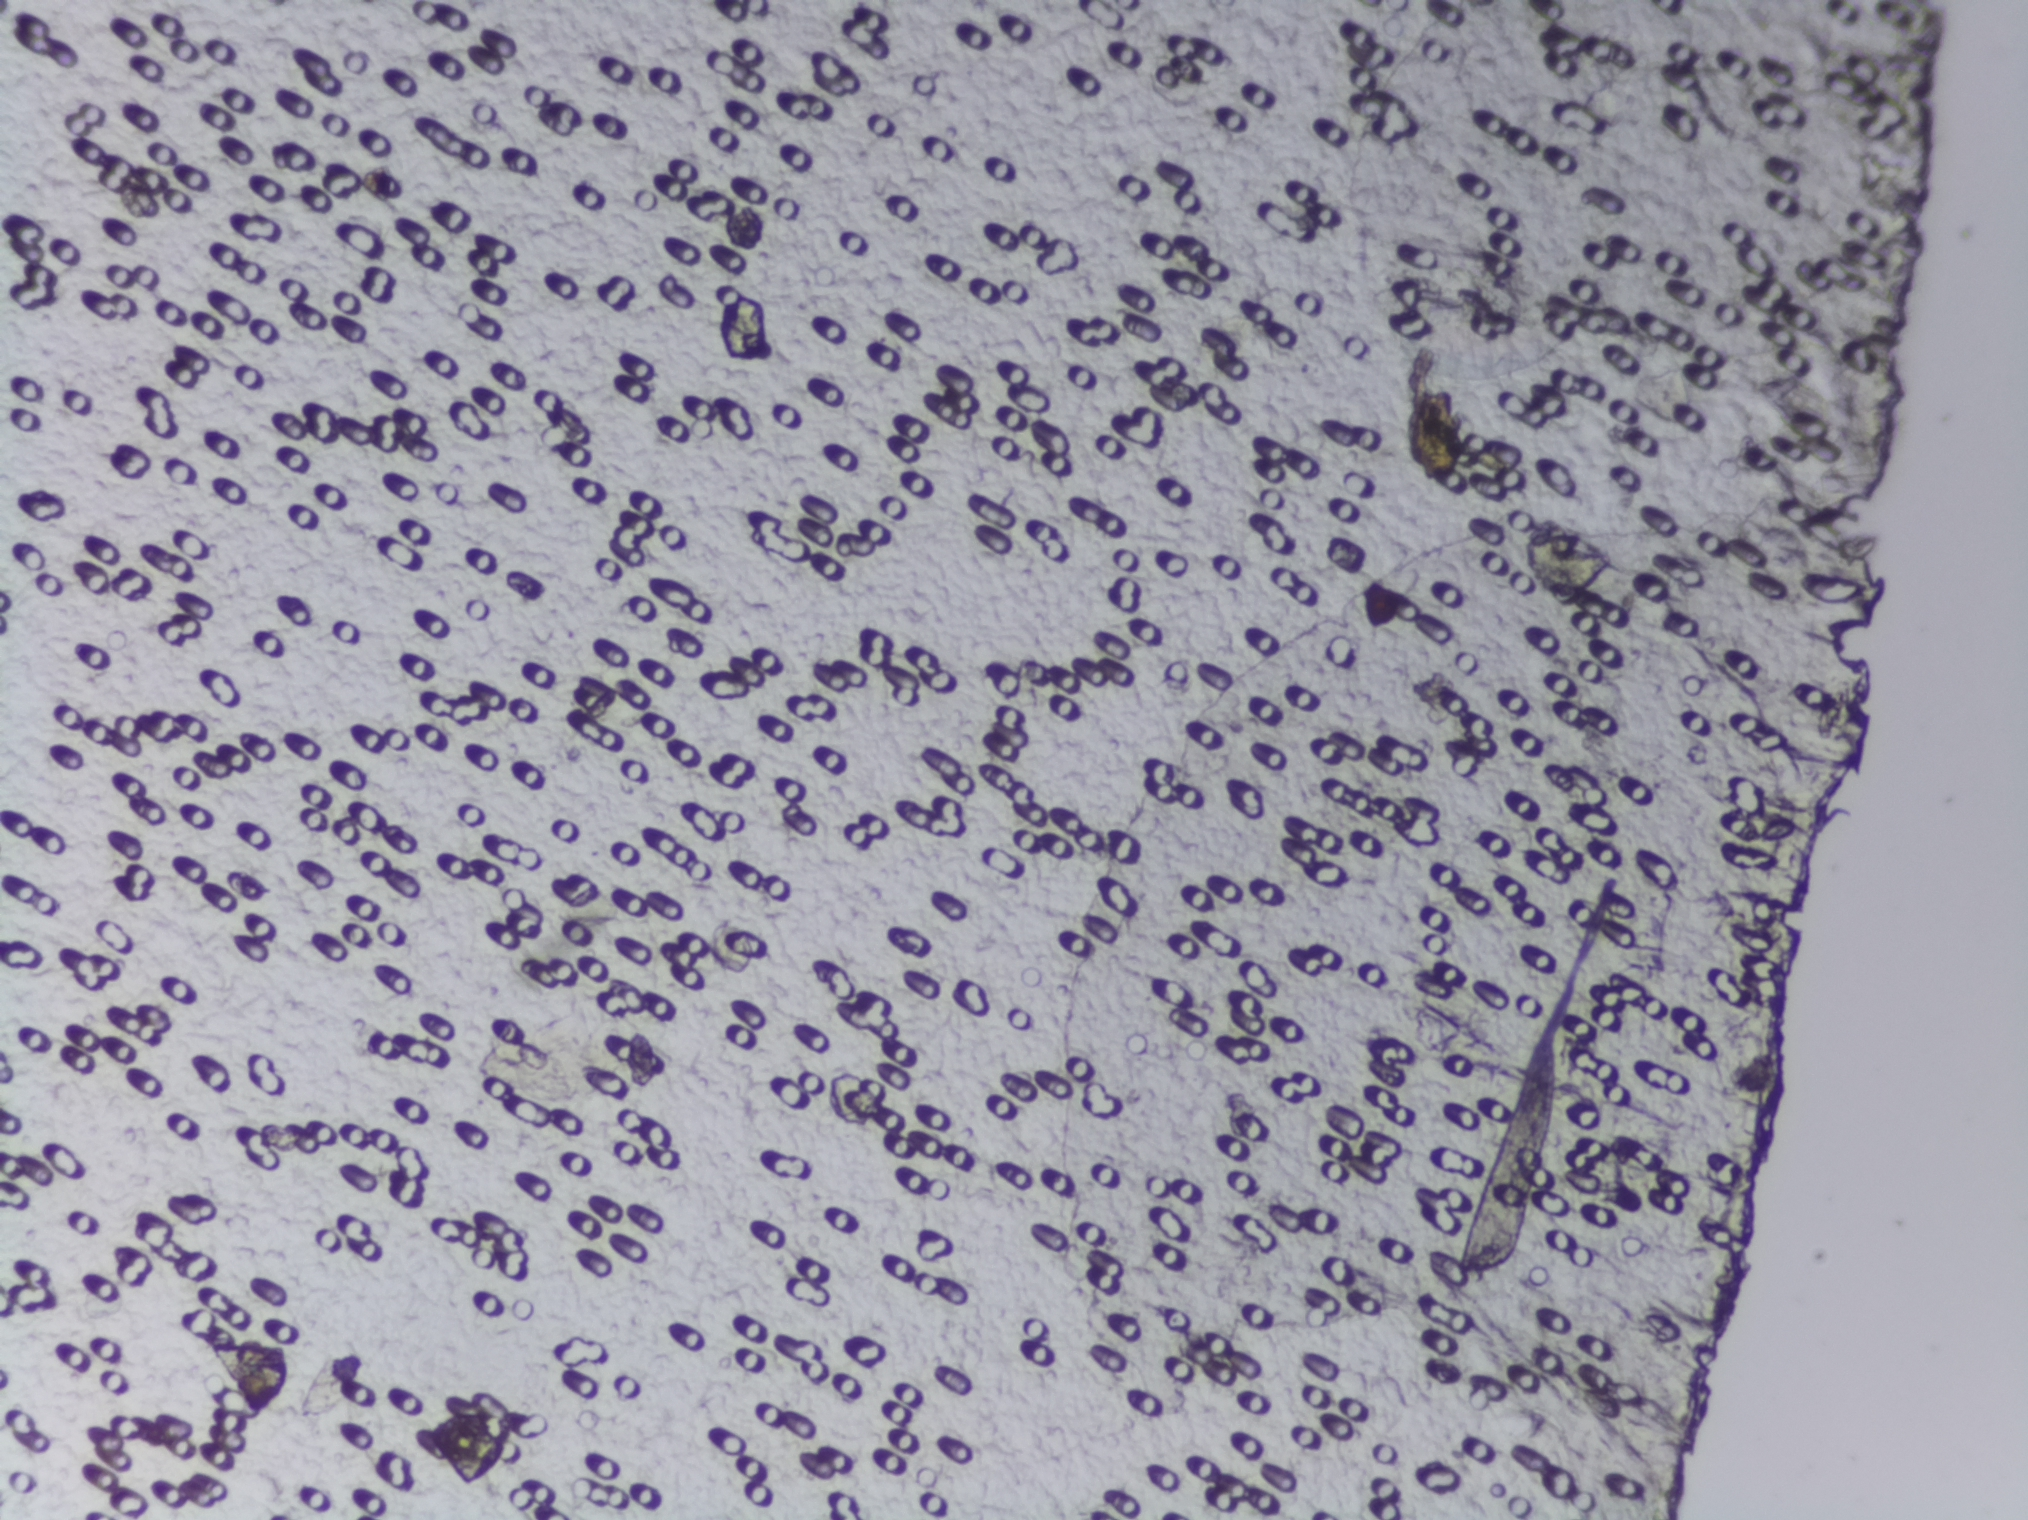
Urine filter membrane photographed through a 4× microscope objective. The field of view is about 1.5 mm × 1.1 mm.
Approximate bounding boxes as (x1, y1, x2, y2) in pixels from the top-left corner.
Schistosoma eggs are outlined in three areas of this image, listed from left to right: (219, 1338, 290, 1416); (426, 1411, 515, 1486); (1520, 528, 1616, 609). The marked pixels themselves, not the boxes around them, cover about 0.5% of the image. An outlined area can hold more than one egg.